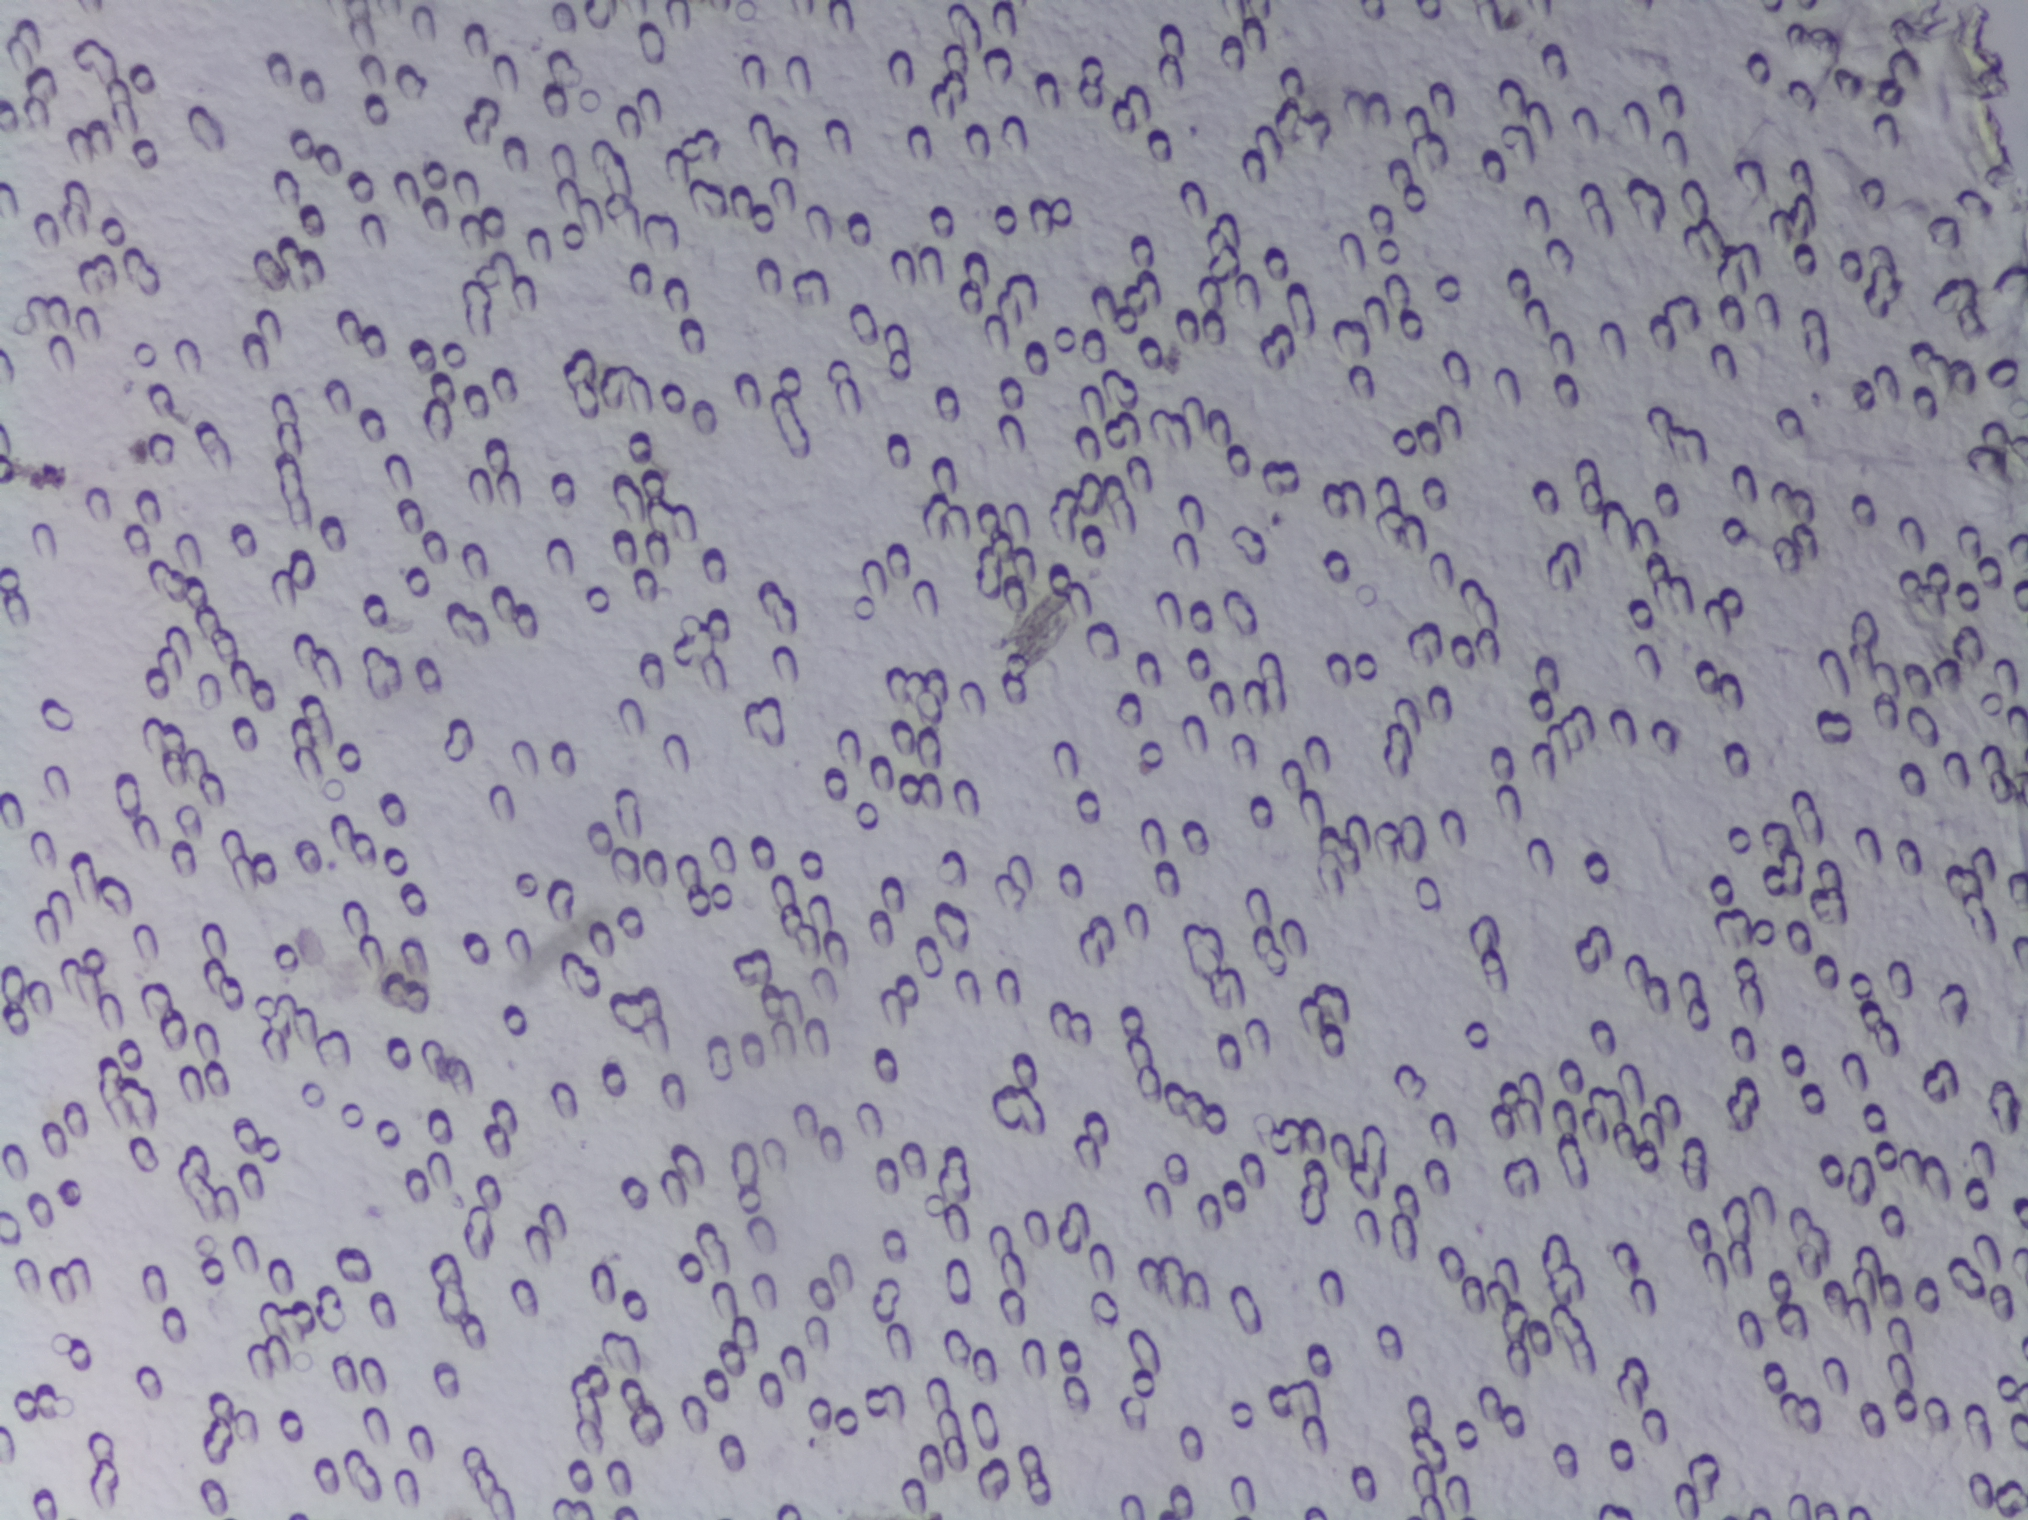
Urine filter membrane photographed through a 4× microscope objective. The field of view is about 1.5 mm × 1.1 mm.
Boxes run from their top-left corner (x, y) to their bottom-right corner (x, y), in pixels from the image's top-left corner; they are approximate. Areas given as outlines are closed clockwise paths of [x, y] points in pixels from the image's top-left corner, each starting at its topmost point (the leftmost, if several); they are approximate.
The expert annotation outlines no Schistosoma egg in this image.